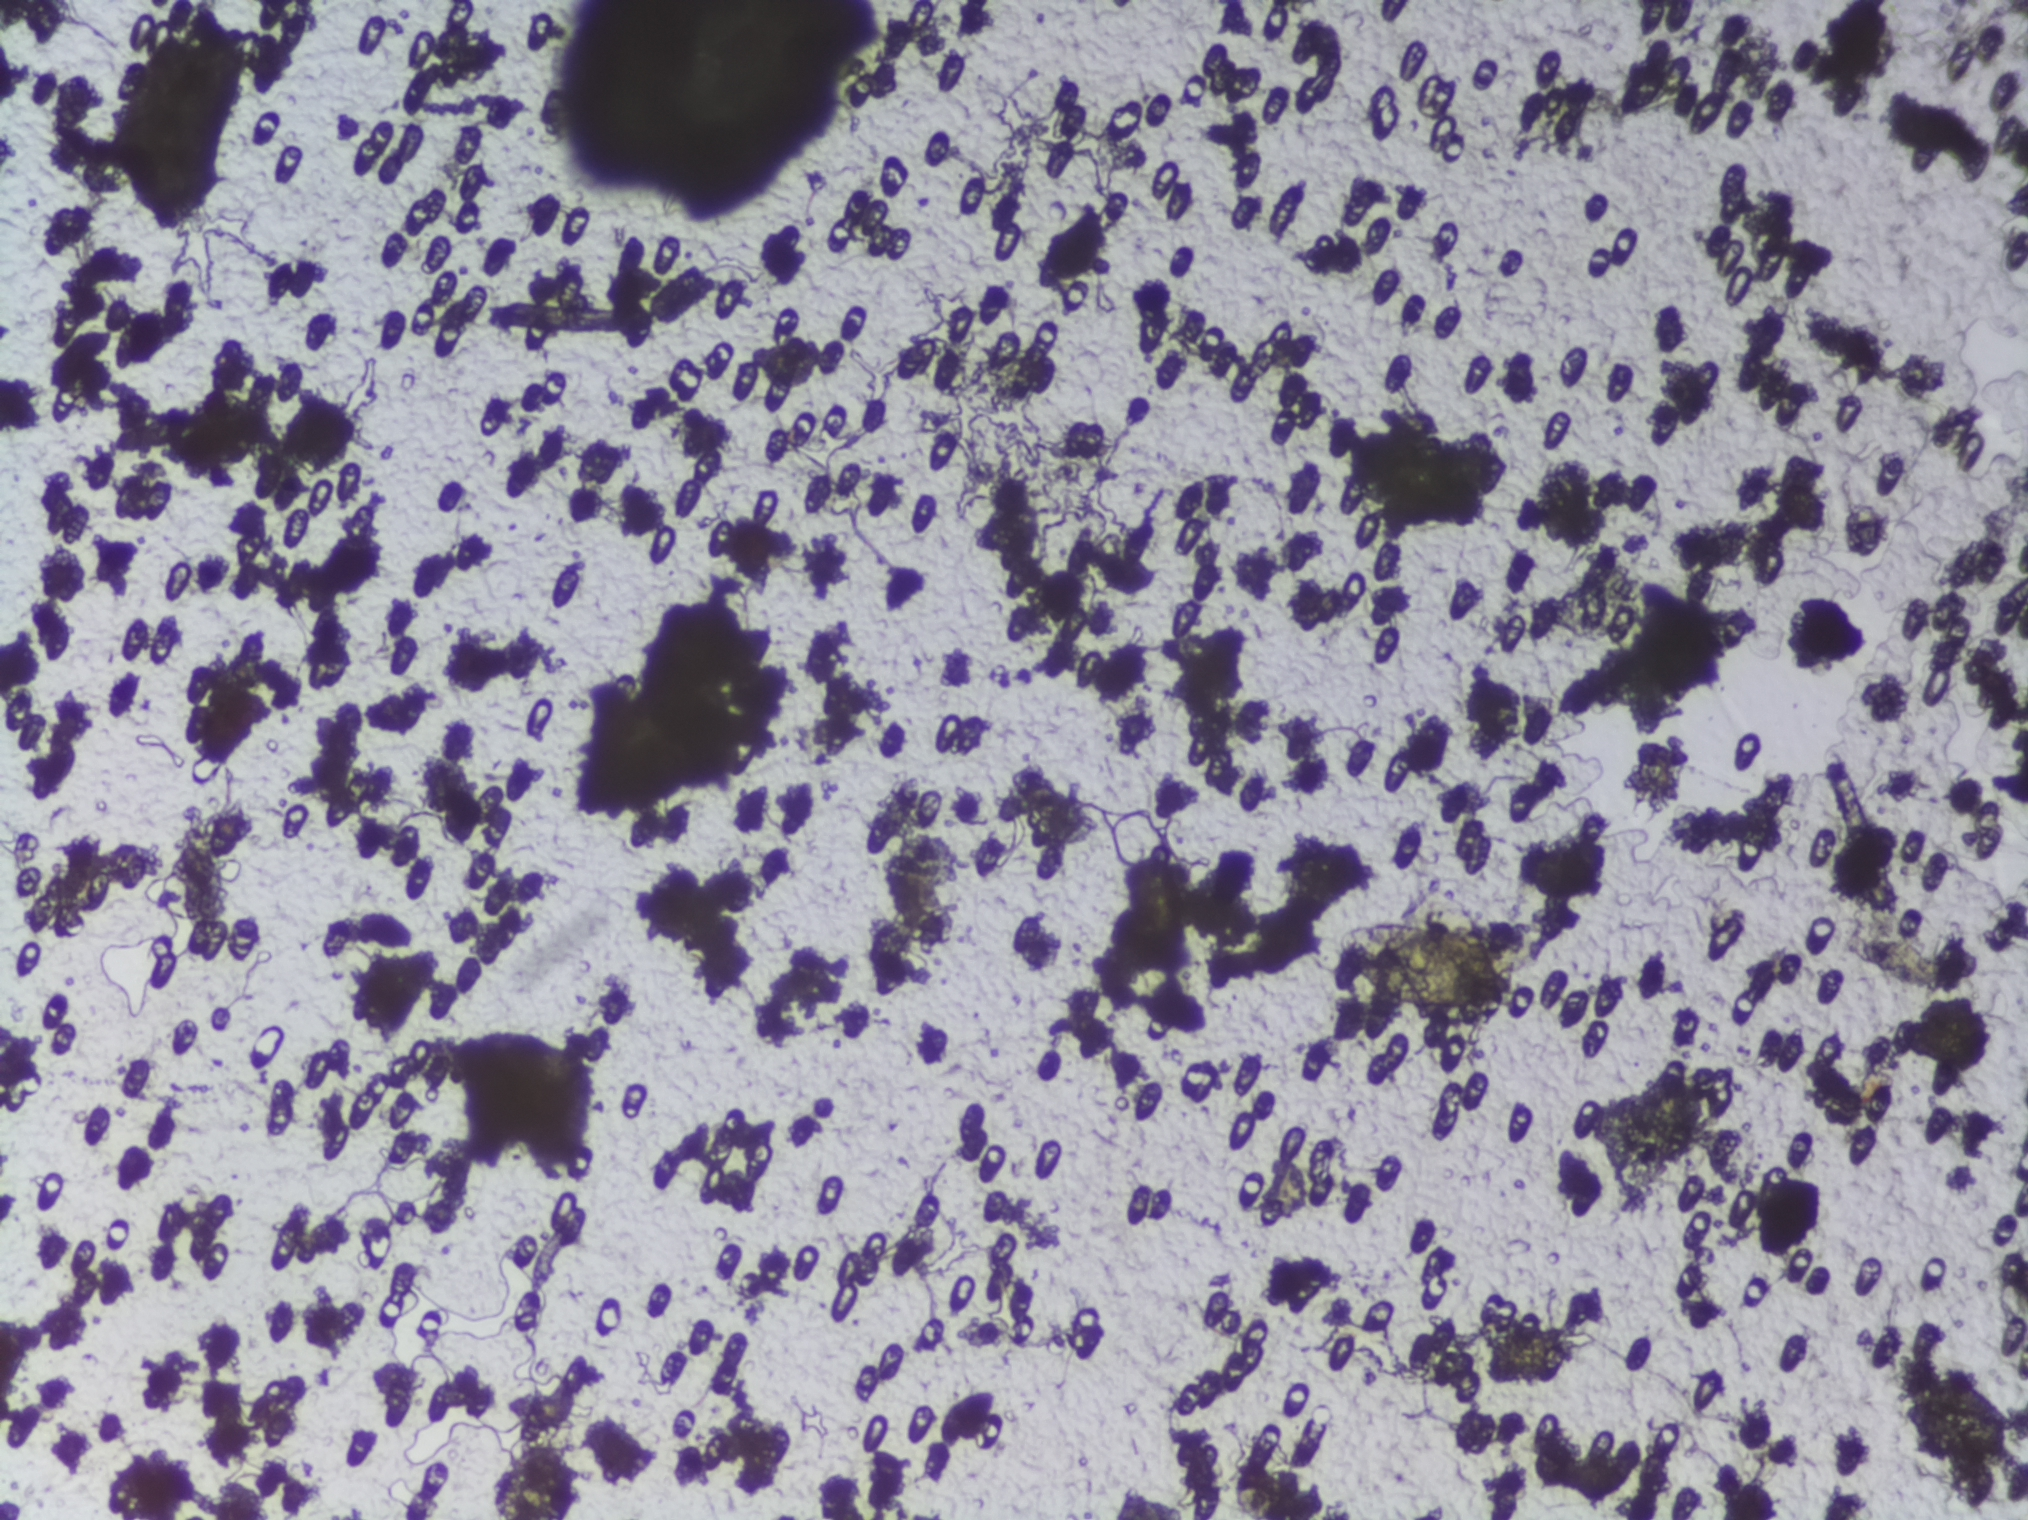
Photomicrograph of a urine filtration membrane, 4× objective.
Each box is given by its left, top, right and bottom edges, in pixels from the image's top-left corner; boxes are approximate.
Three areas of this image are outlined as Schistosoma eggs, from left to right: (left=115, top=21, right=223, bottom=229); (left=1332, top=916, right=1521, bottom=1021); (left=1338, top=444, right=1513, bottom=512). A single outlined area may contain several eggs.